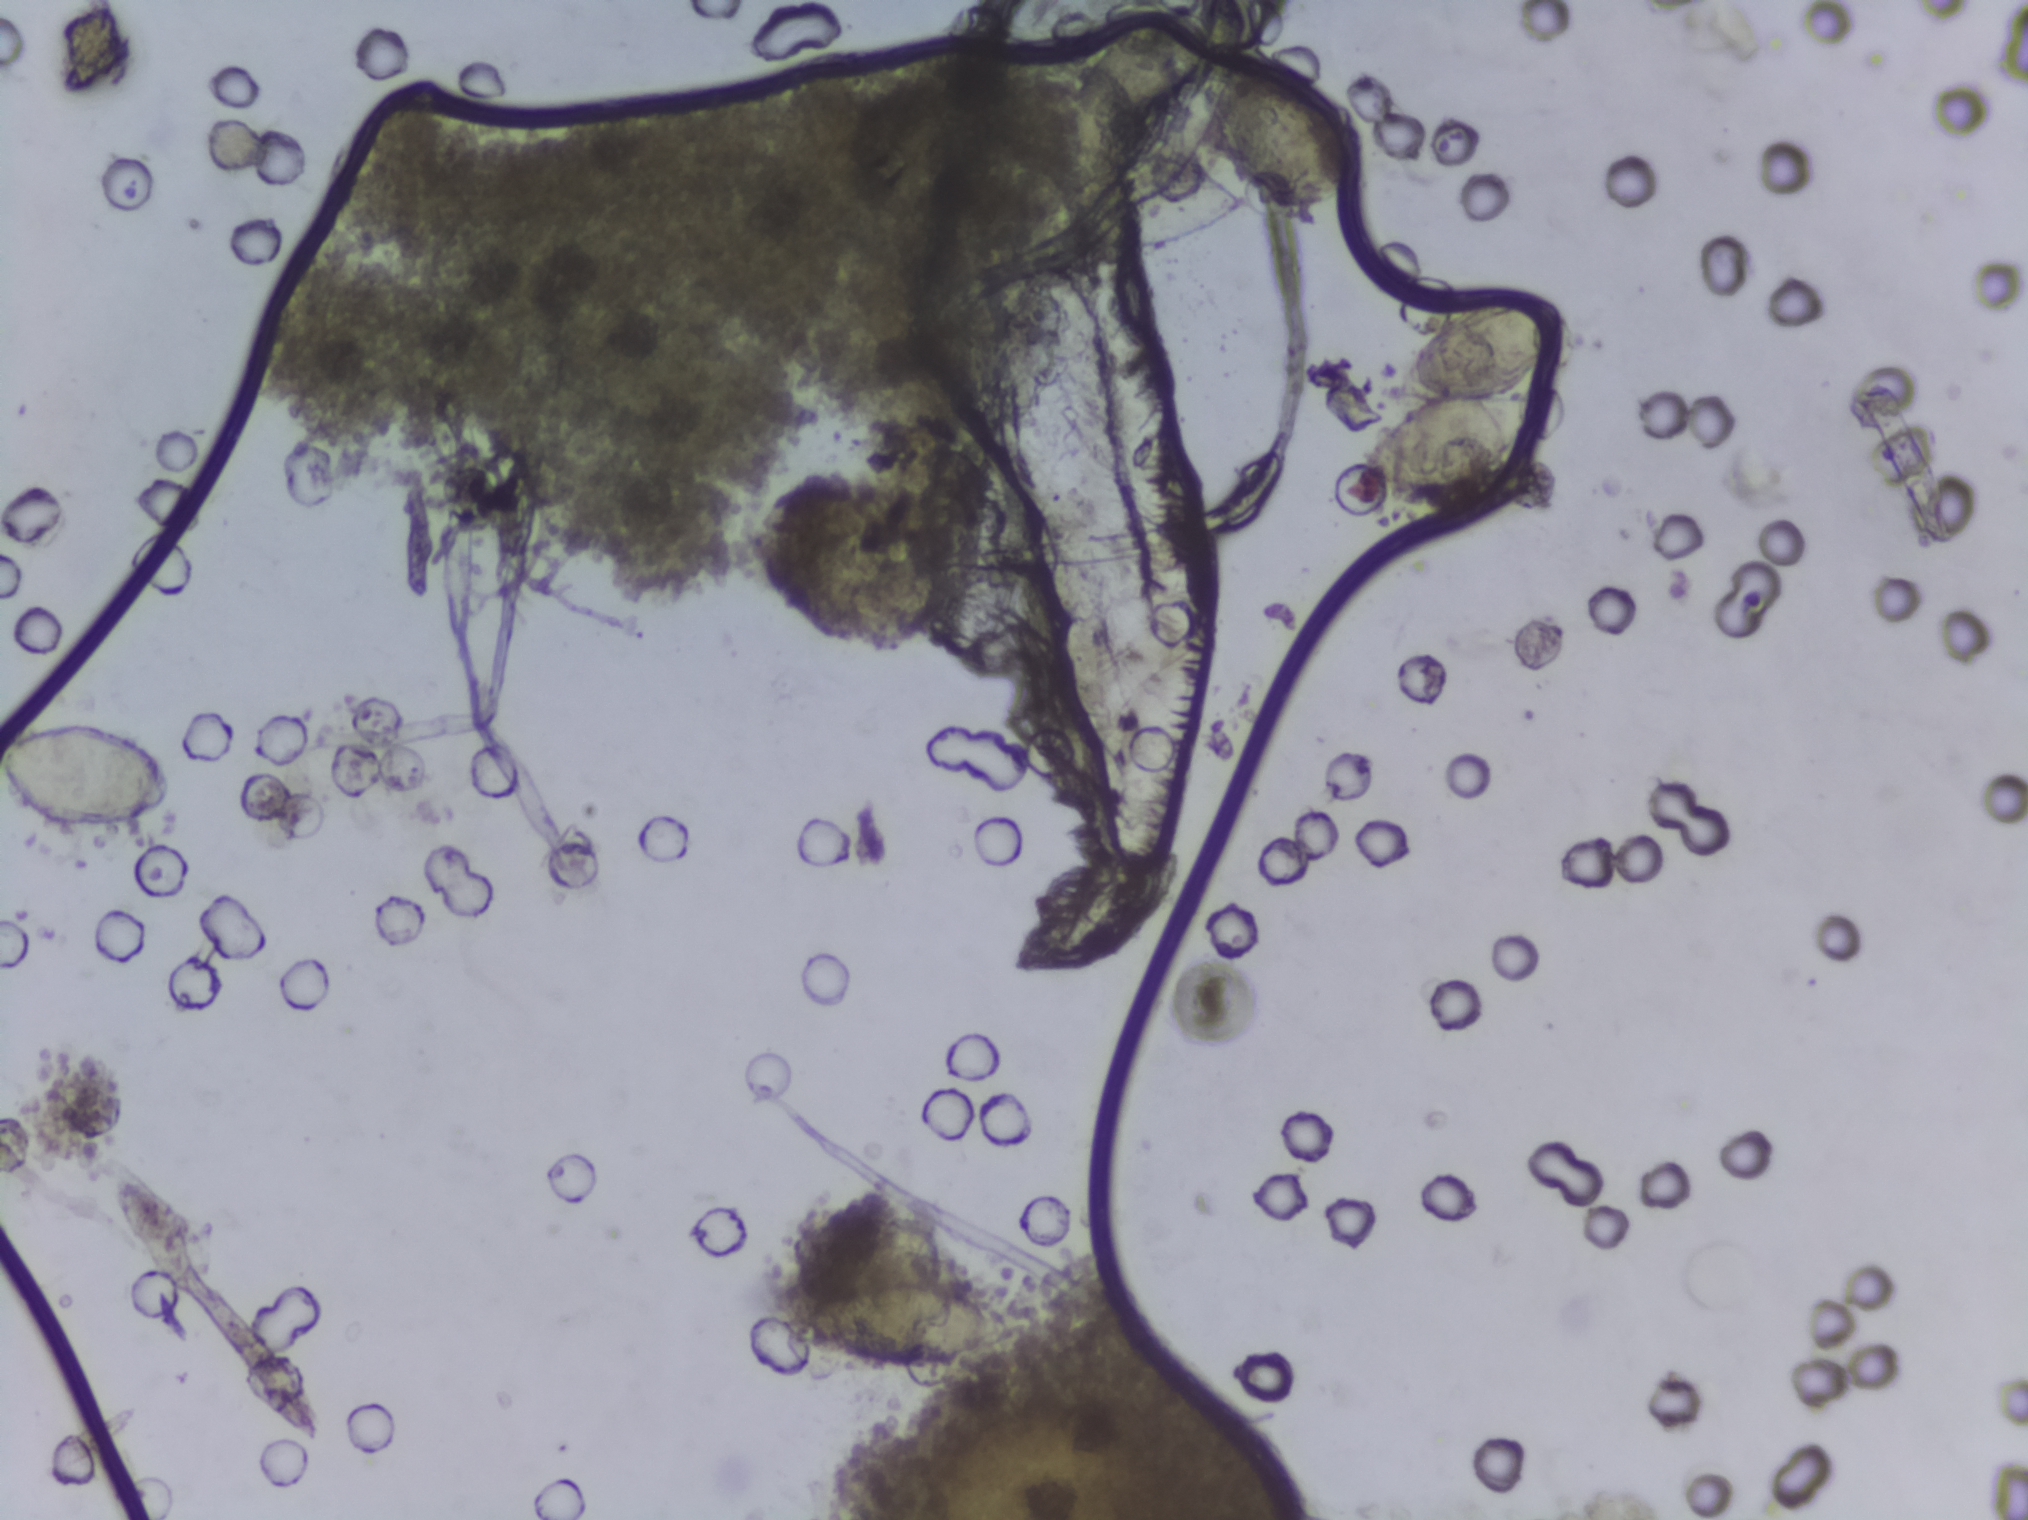
Photomicrograph of a urine filtration membrane, 4× objective.
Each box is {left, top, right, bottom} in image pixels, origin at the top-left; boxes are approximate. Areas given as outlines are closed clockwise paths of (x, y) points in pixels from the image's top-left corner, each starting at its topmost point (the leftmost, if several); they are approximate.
The expert annotation outlines Schistosoma eggs in four areas, left to right: box {0, 721, 172, 830} (reaching the left edge of the frame); box {804, 1221, 1011, 1366}; outline (1158, 10), (1186, 11), (1208, 29), (1206, 51), (1241, 53), (1258, 67), (1232, 69), (1261, 68), (1322, 107), (1358, 161), (1363, 190), (1357, 197), (1332, 212), (1285, 211), (1236, 181), (1206, 128), (1203, 53), (1151, 106), (1131, 117), (1093, 124), (1071, 116), (1070, 94), (1082, 60), (1112, 32); box {1355, 299, 1564, 500}. Marked pixels, not the boxes and the outline around them: about 2.9% of the image. A single outlined area may contain several eggs.